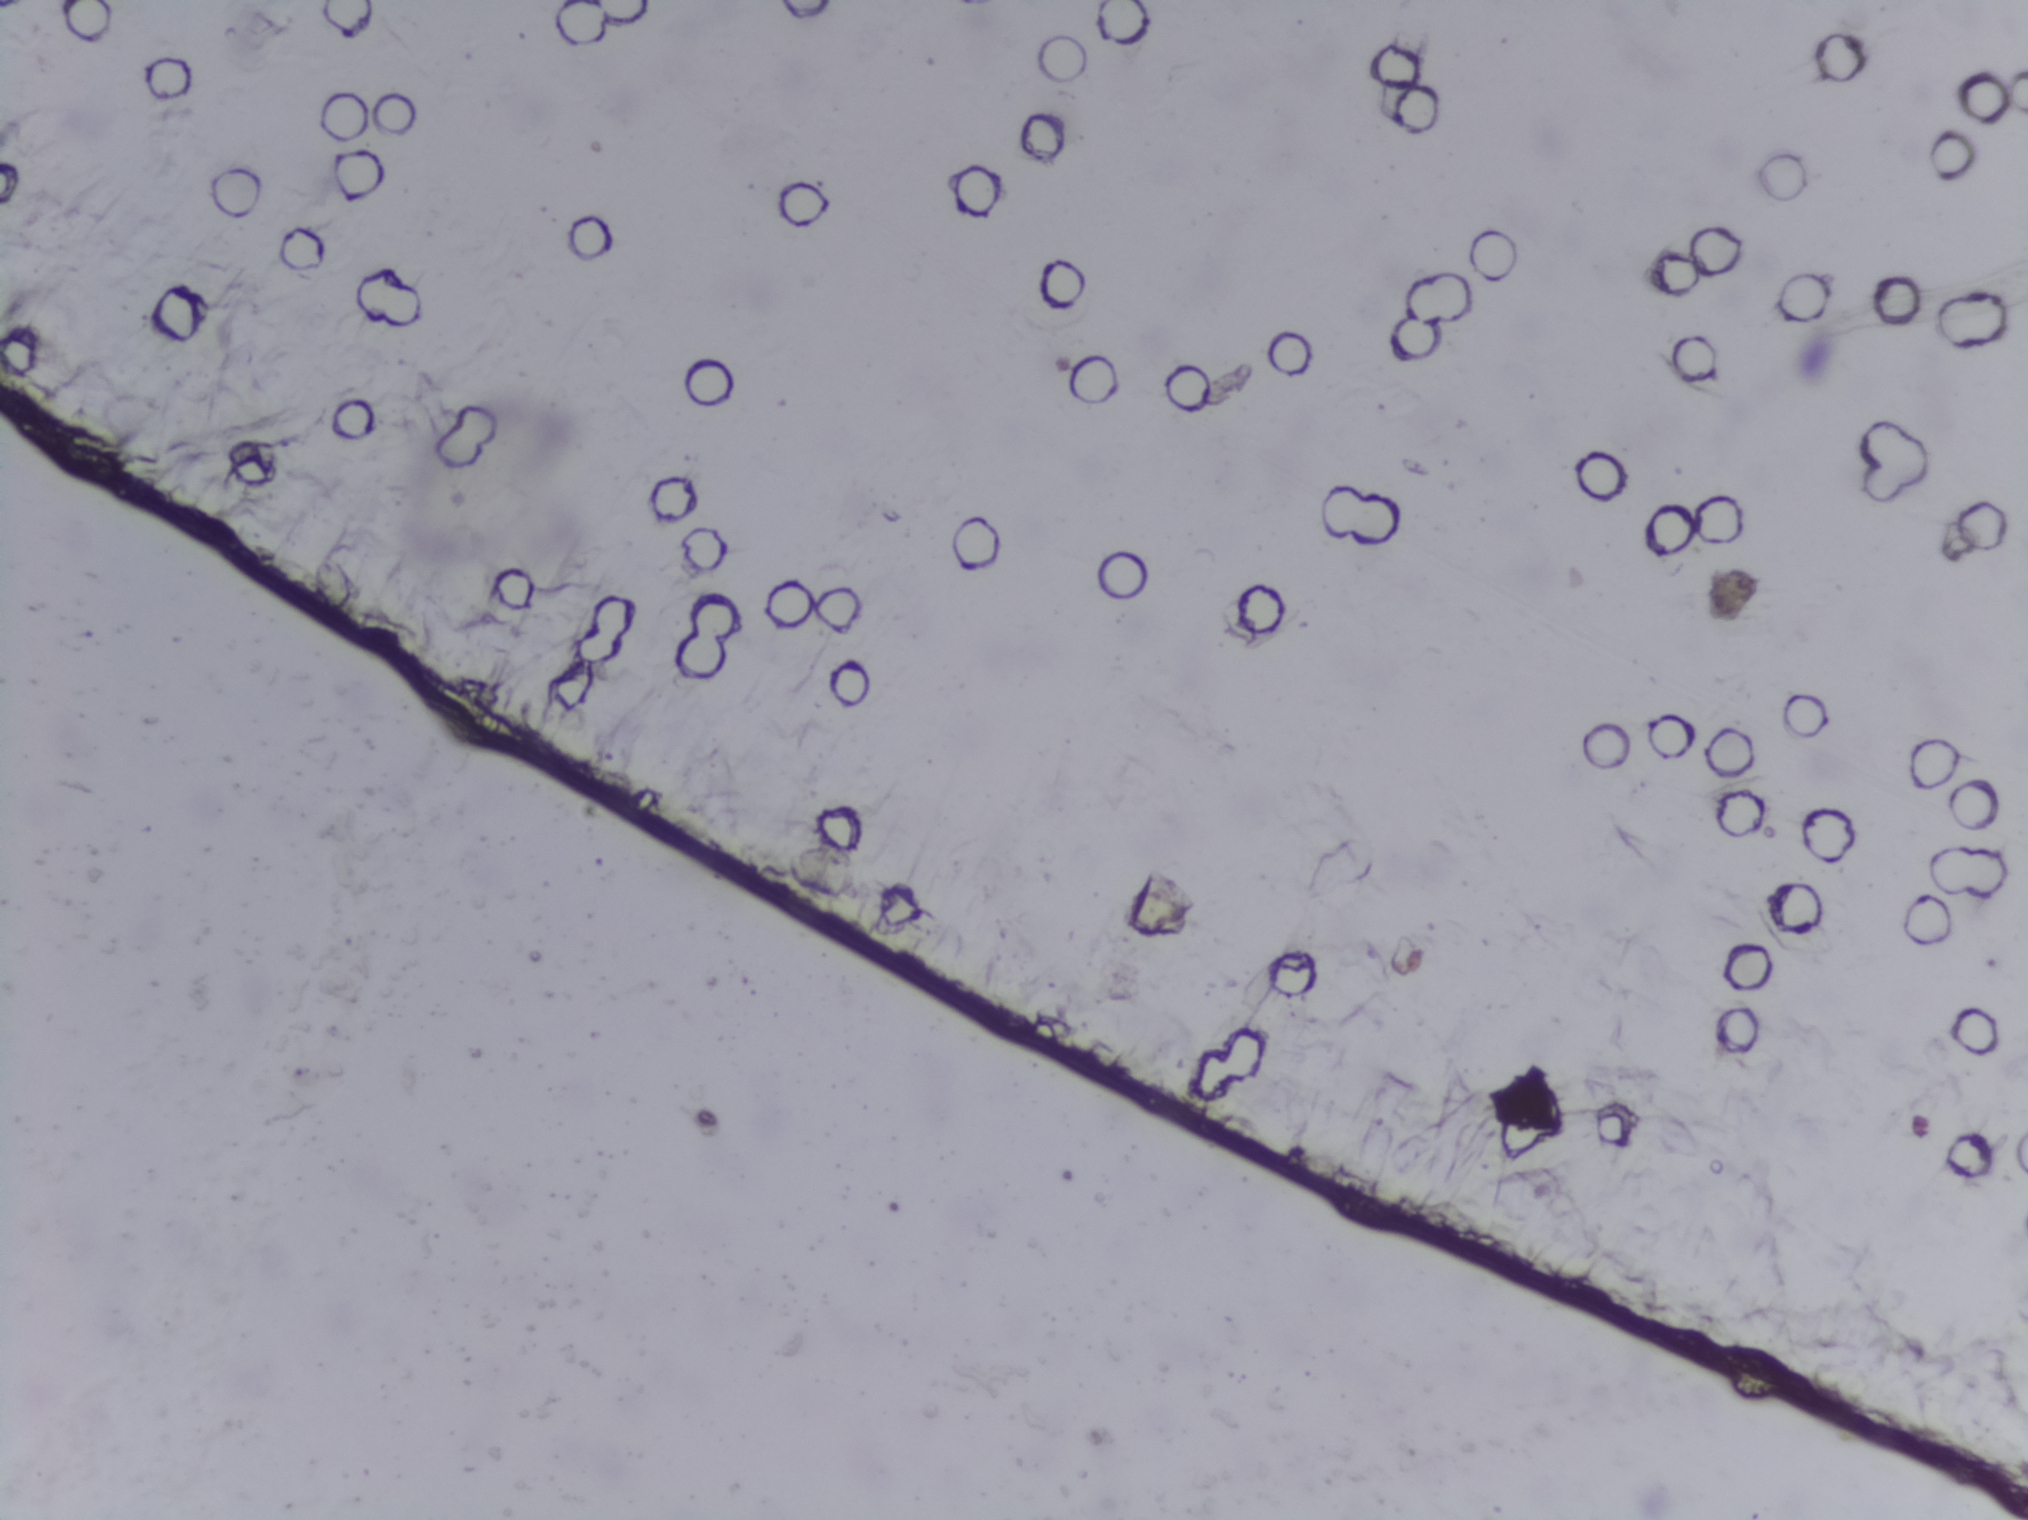
Microscope photograph (4× objective) of a membrane that a urine sample was filtered through.
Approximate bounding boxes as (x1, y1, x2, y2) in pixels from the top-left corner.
Schistosoma eggs: none outlined.